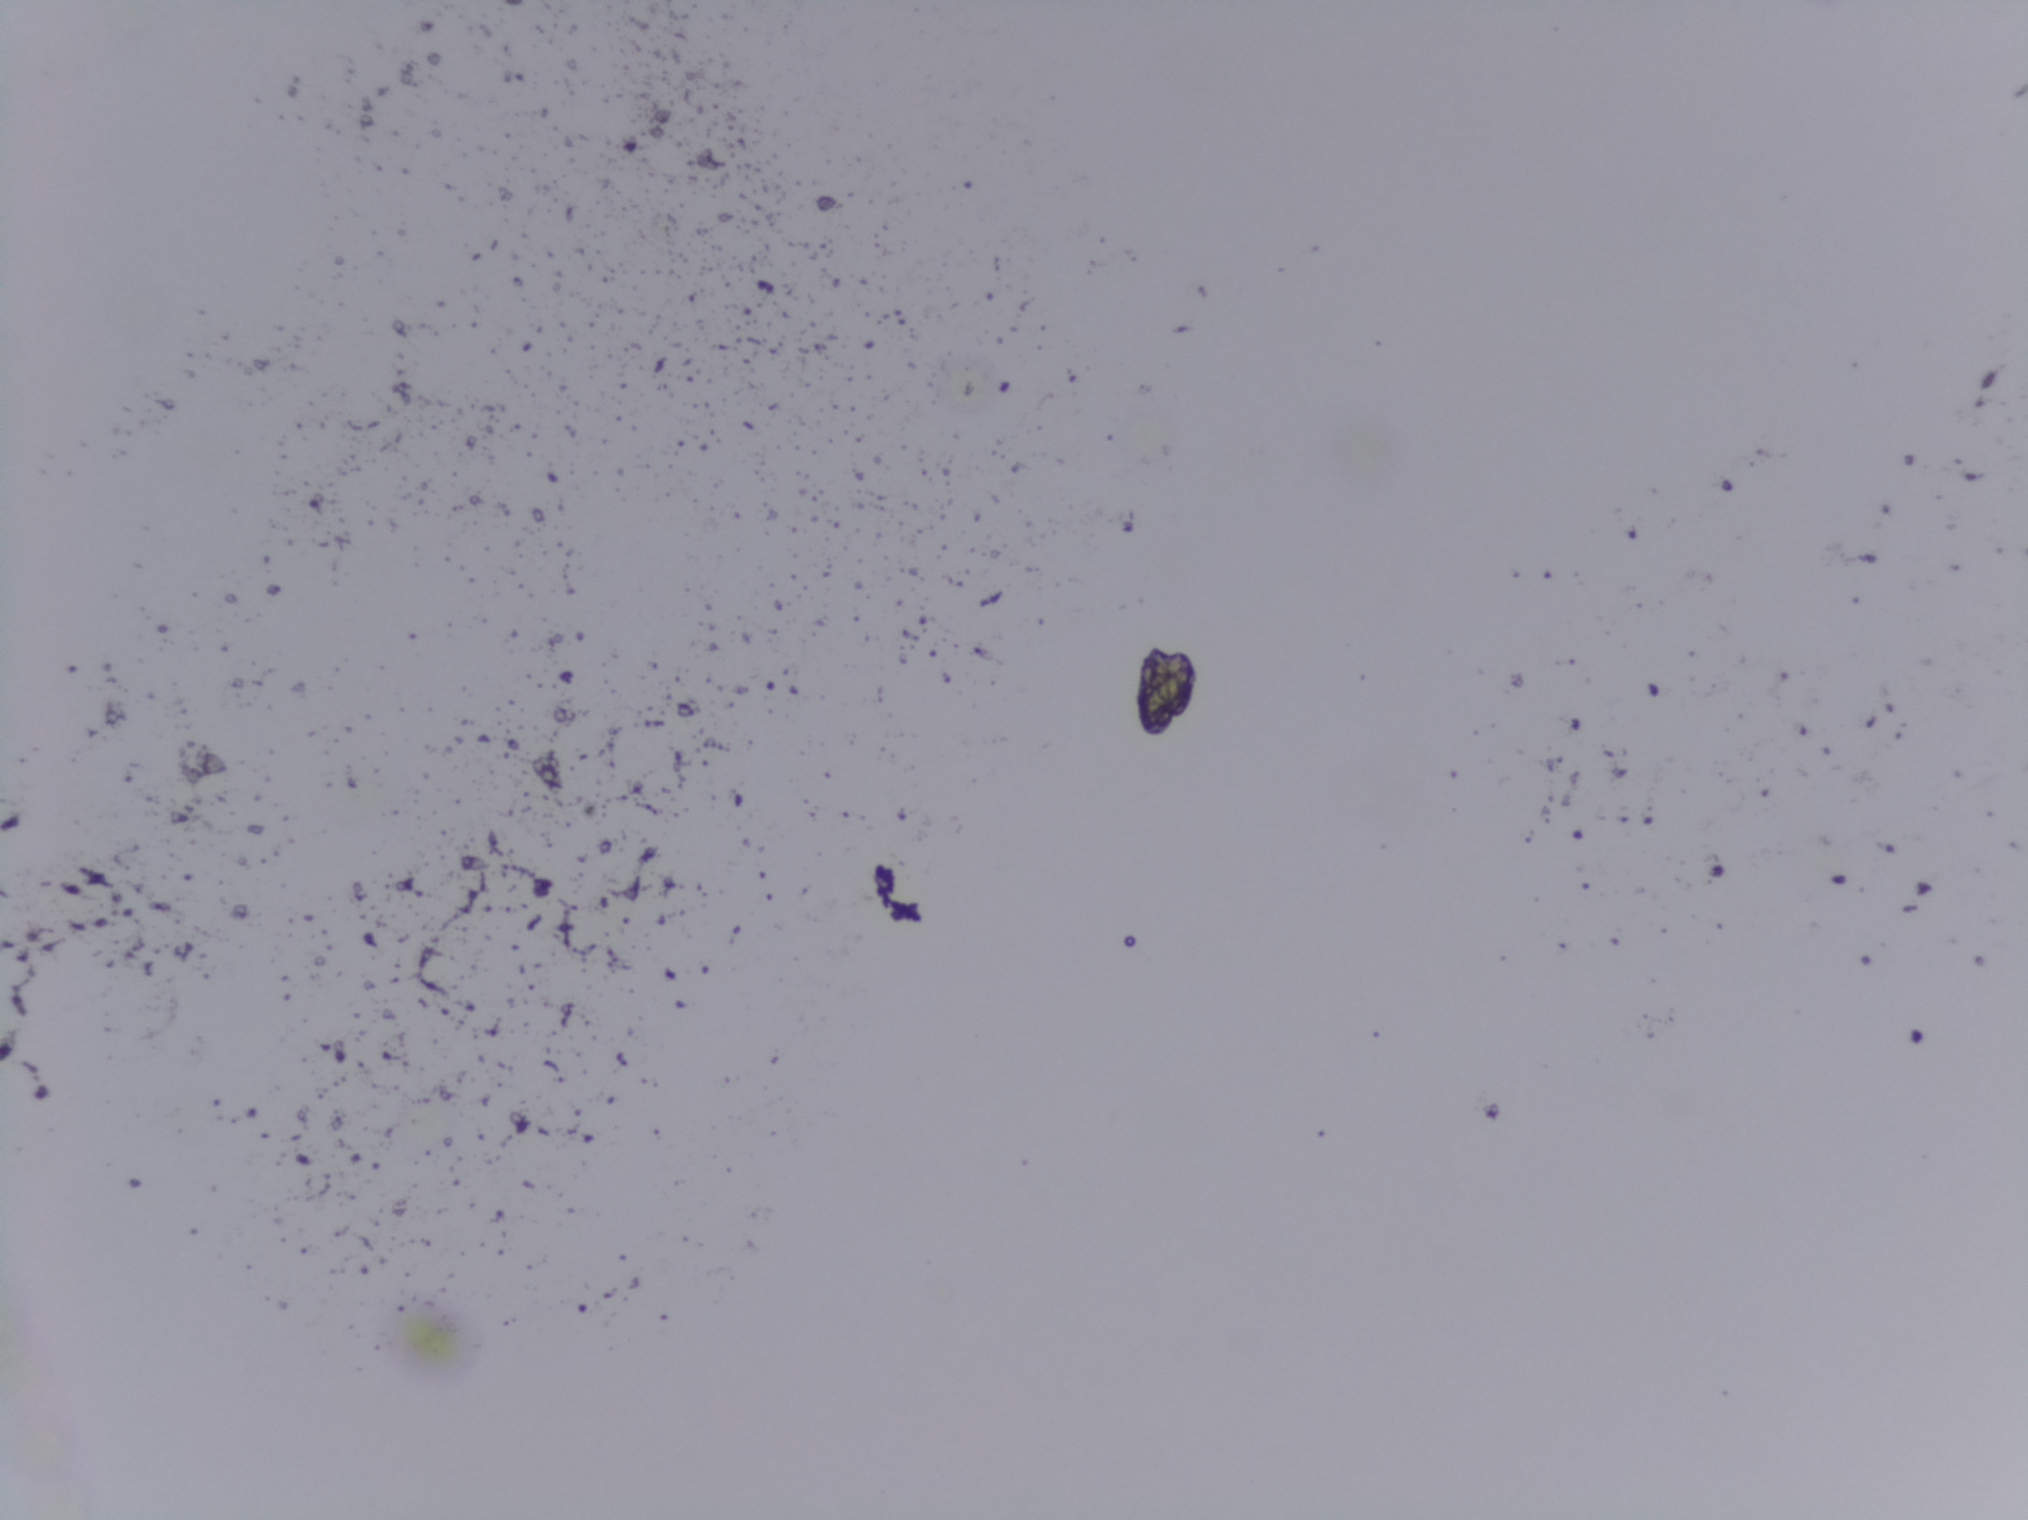
Photomicrograph of a urine filtration membrane, 4× objective. The image covers about 1.5 × 1.1 mm of the membrane.
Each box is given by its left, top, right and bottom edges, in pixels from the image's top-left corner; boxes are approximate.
The expert annotation outlines no Schistosoma egg in this image.